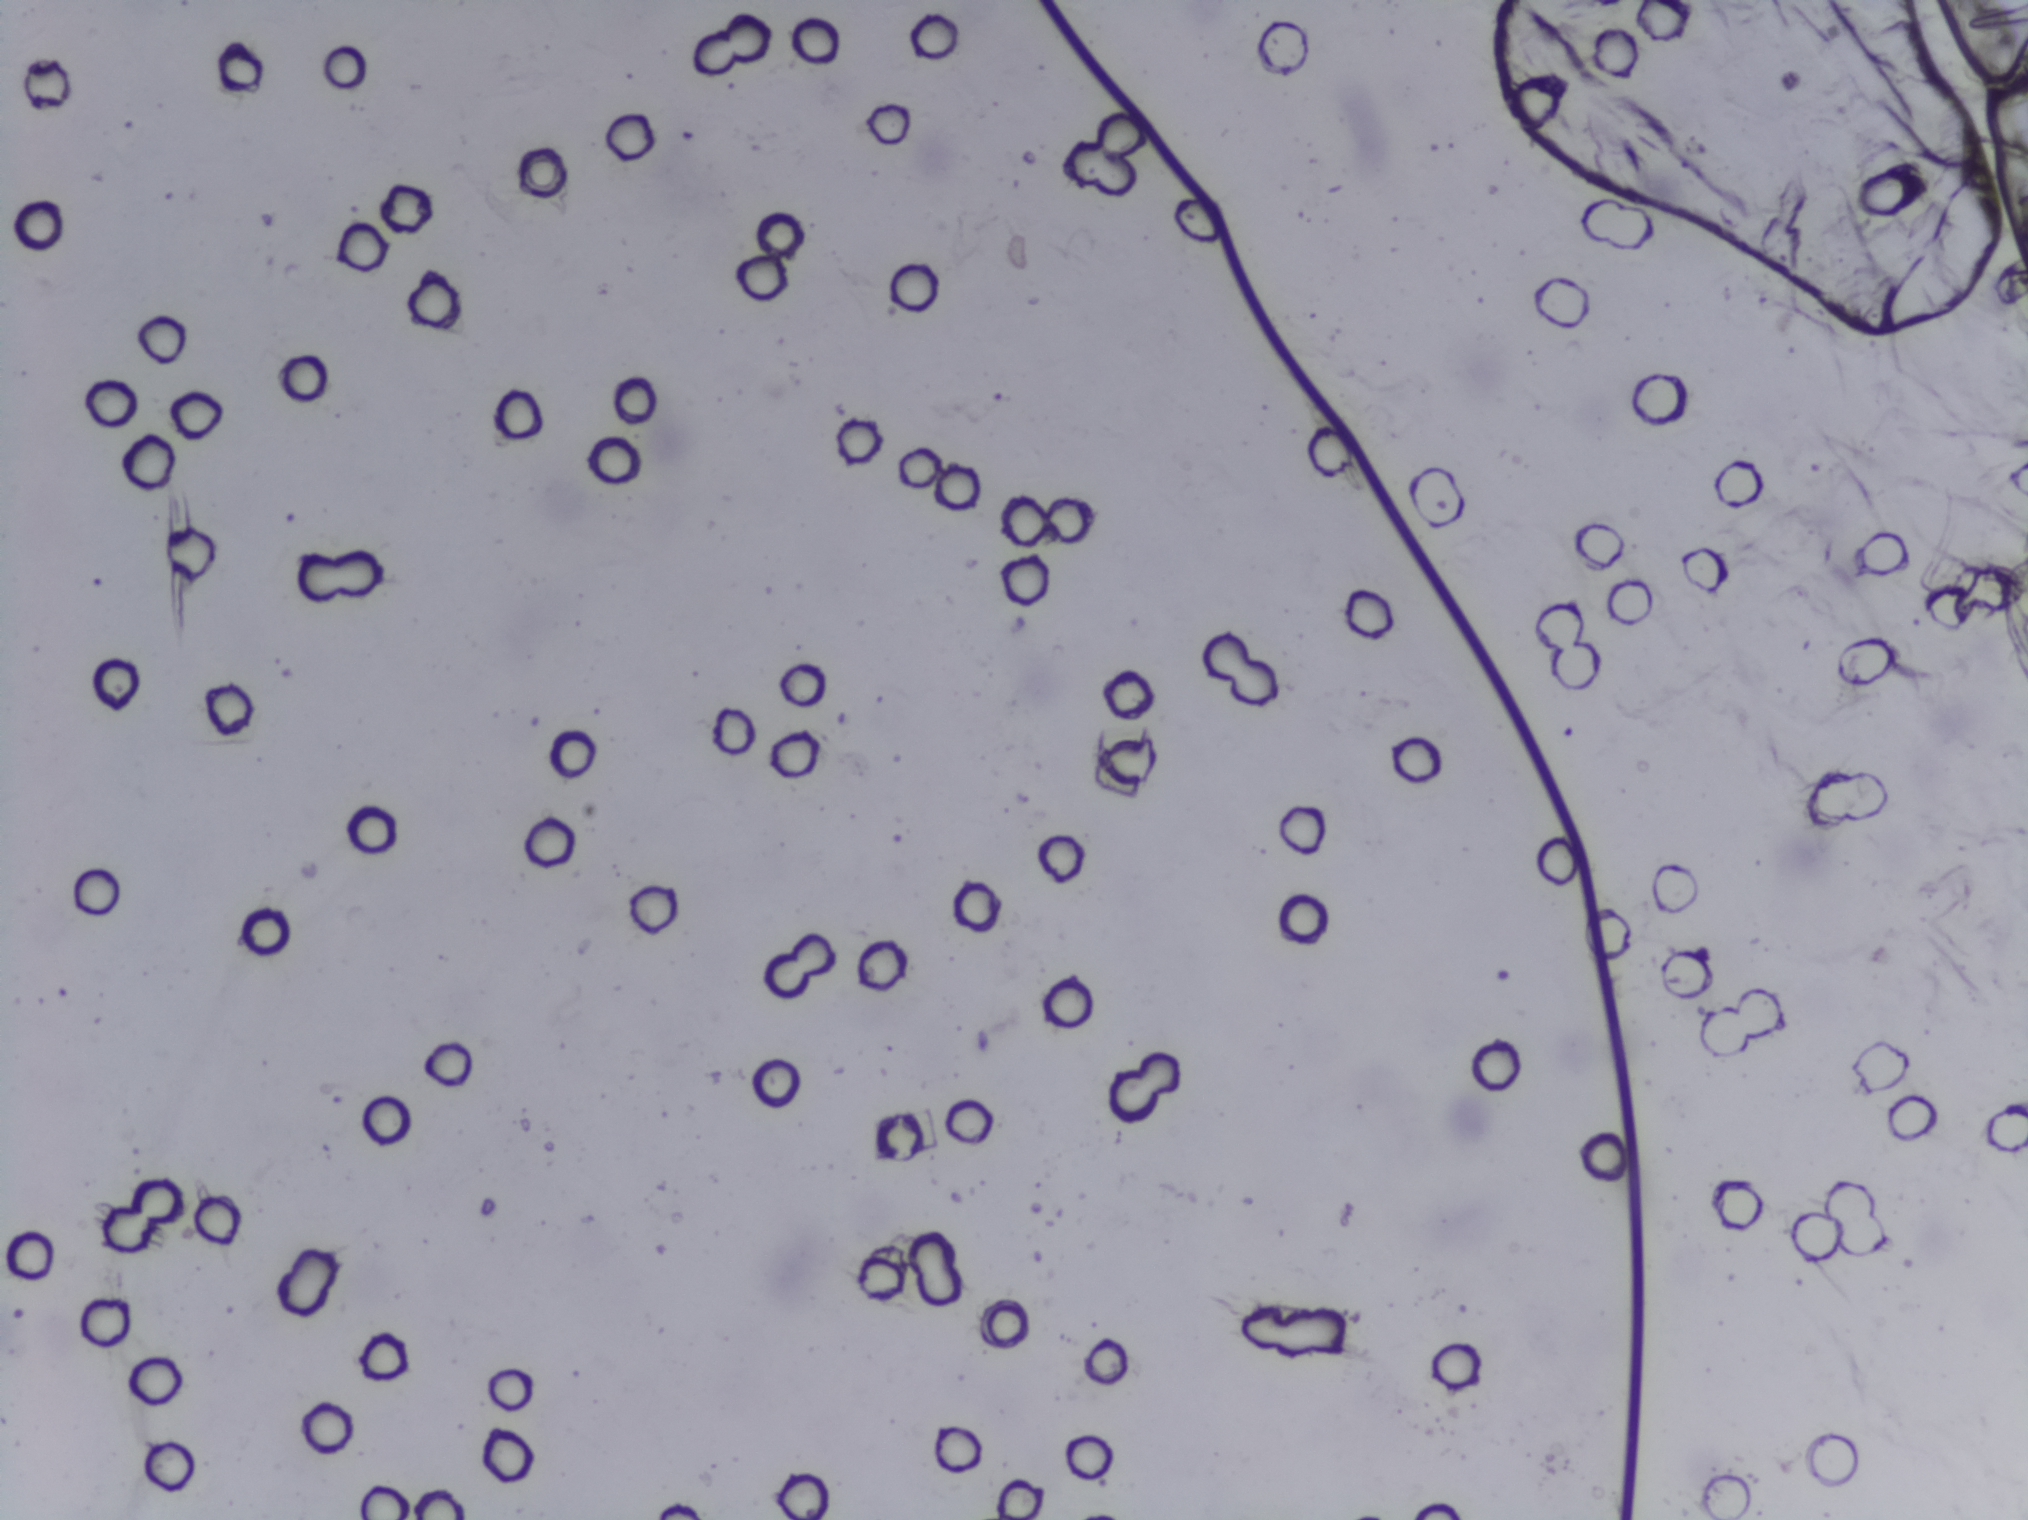
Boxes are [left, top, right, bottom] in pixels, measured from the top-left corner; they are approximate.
The expert annotation outlines no Schistosoma egg in this image.
Urine filtration membrane under a 4× objective, photographed by an automated digital microscope.